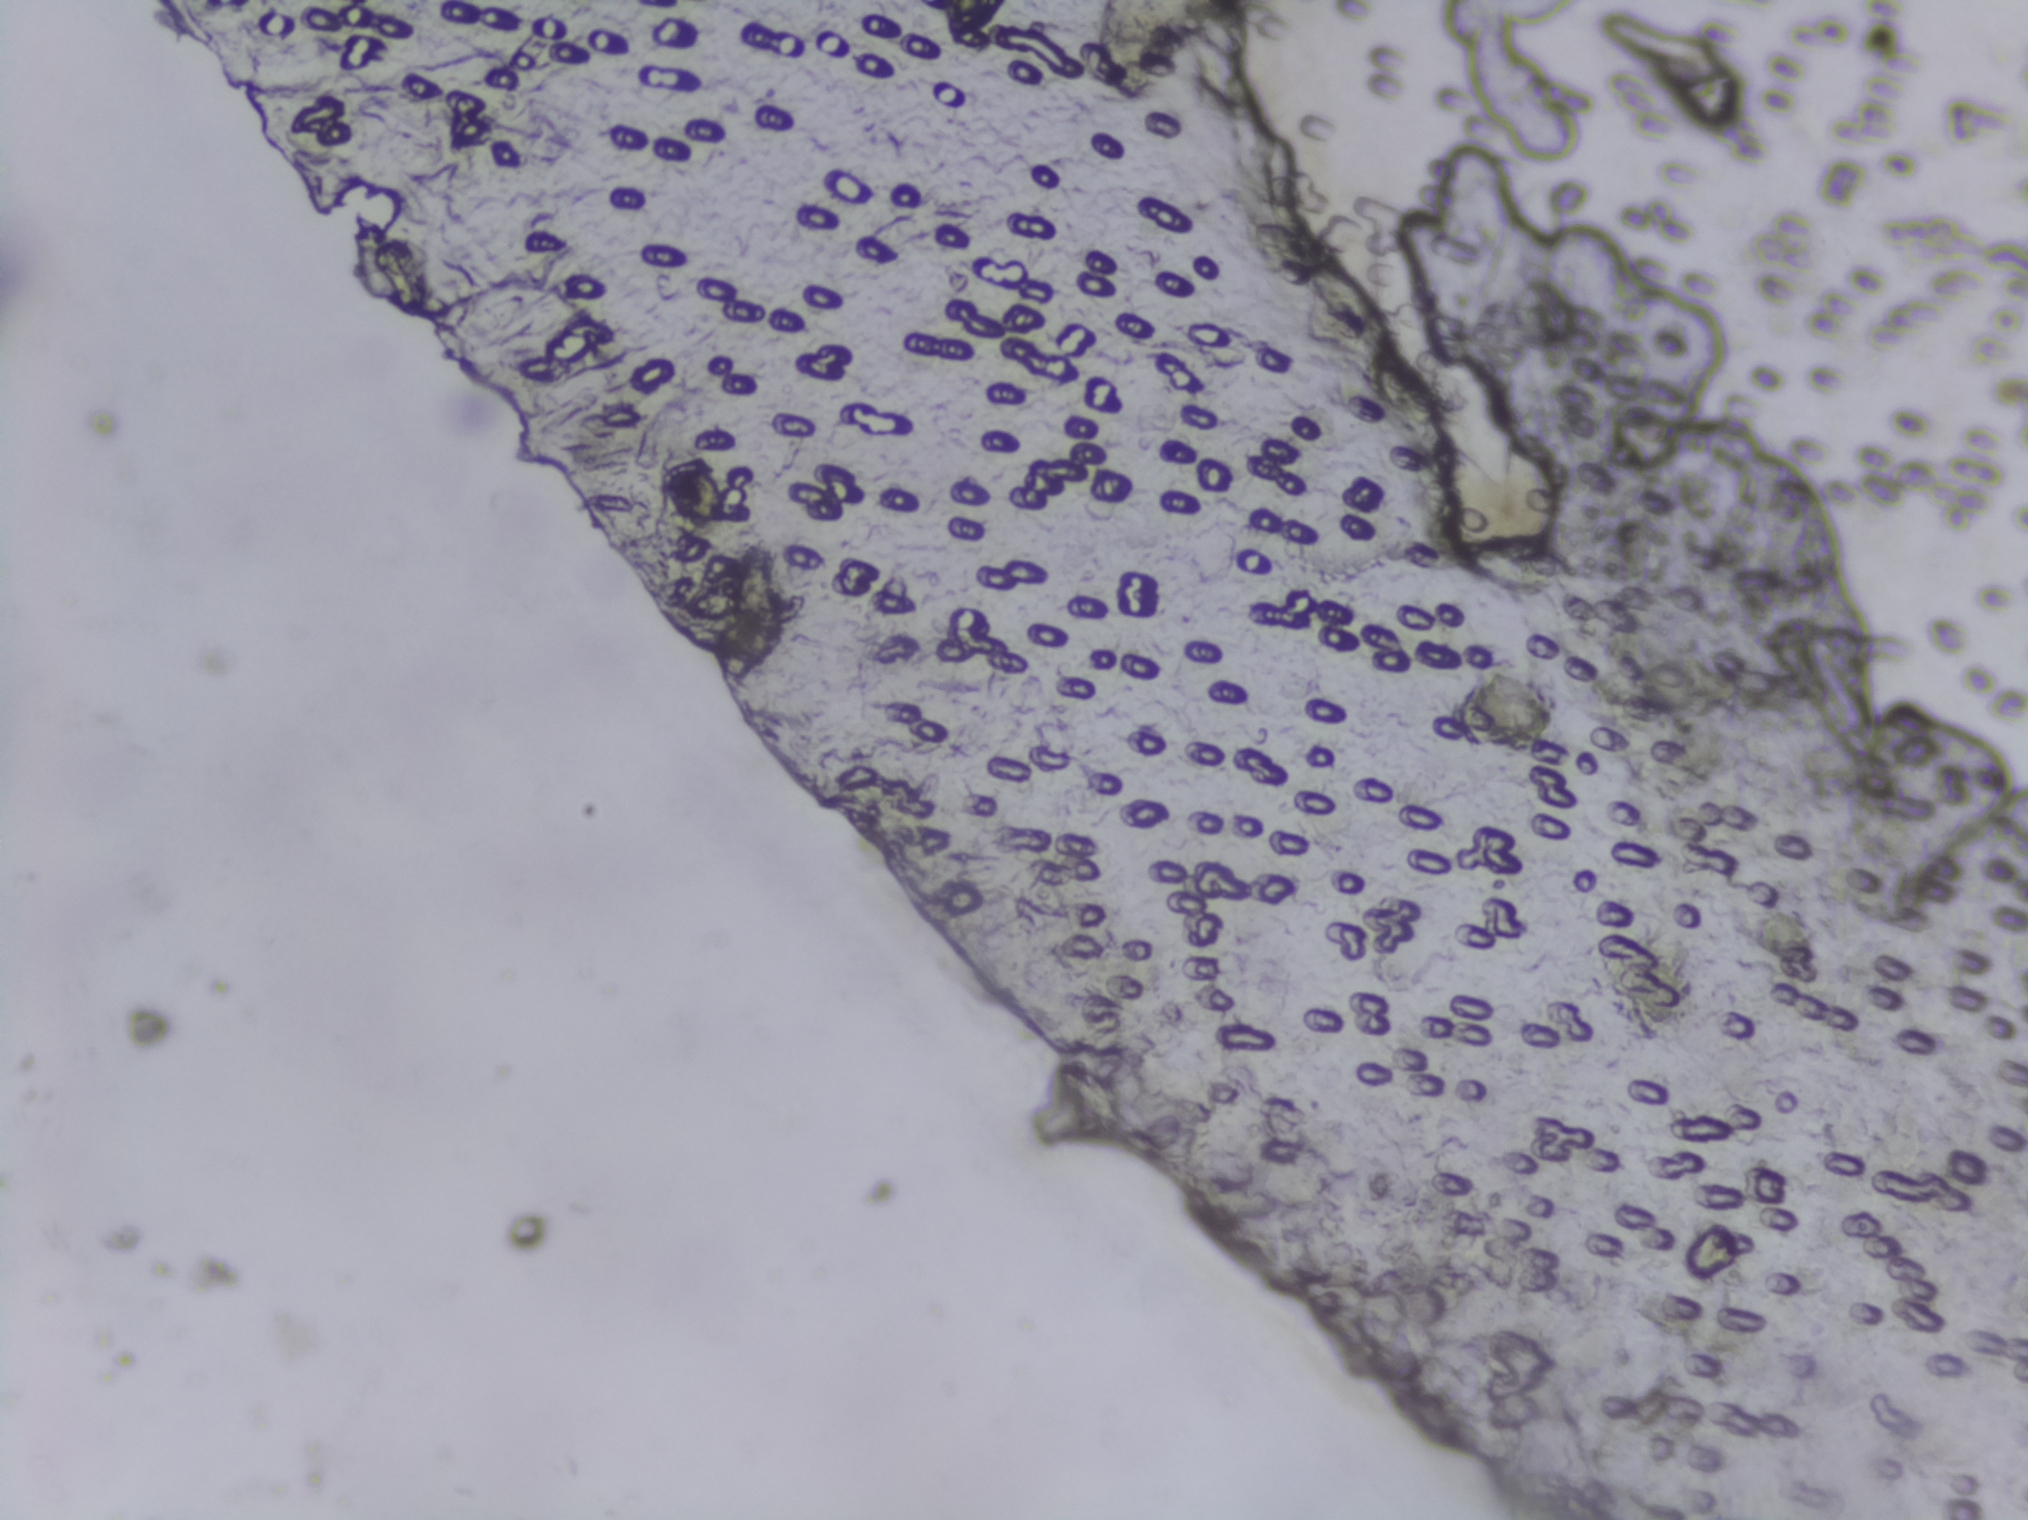
Urine filter membrane photographed through a 4× microscope objective.
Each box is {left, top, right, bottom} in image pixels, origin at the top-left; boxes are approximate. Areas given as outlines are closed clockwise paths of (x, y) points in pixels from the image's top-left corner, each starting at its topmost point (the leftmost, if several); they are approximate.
Schistosoma eggs: none outlined.